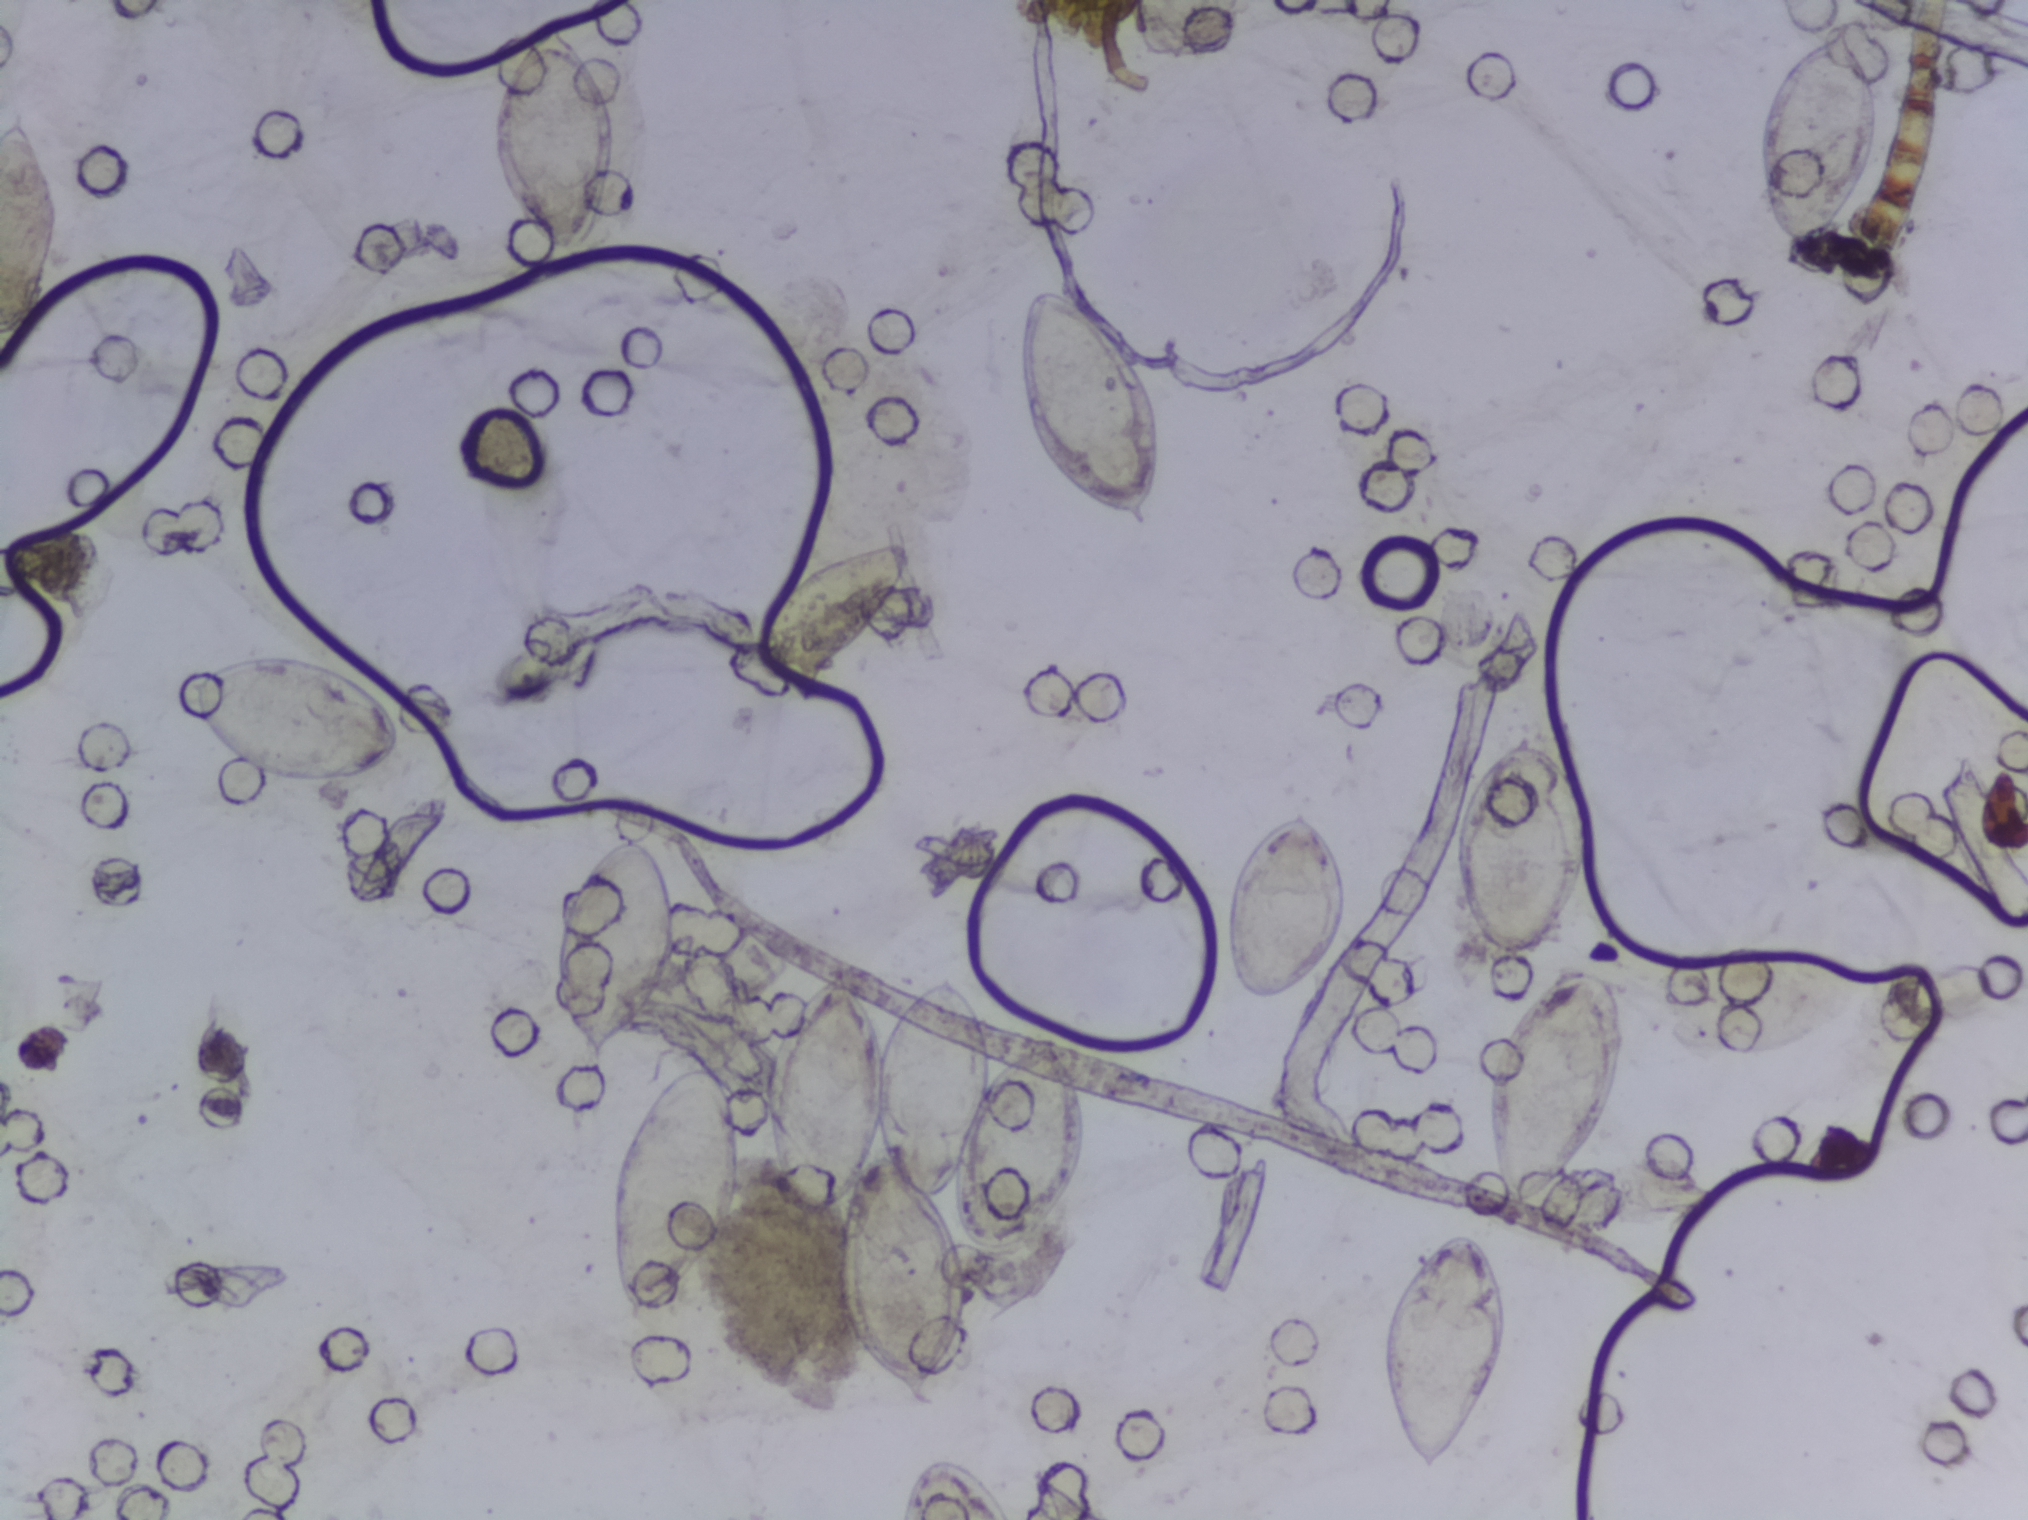
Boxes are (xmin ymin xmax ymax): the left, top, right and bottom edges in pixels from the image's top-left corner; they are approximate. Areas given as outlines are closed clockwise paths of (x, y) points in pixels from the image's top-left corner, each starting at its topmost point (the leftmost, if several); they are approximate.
The expert annotation outlines Schistosoma eggs in 14 areas, left to right: box (xmin=0 ymin=103 xmax=65 ymax=357) (reaching the left edge of the frame); box (xmin=175 ymin=649 xmax=398 ymax=789); box (xmin=491 ymin=8 xmax=620 ymax=255); box (xmin=544 ymin=834 xmax=673 ymax=1074); box (xmin=603 ymin=1057 xmax=738 ymax=1323); box (xmin=752 ymin=539 xmax=909 ymax=704); outline (844, 959), (872, 1004), (883, 1039), (896, 1015), (945, 968), (965, 974), (985, 1018), (989, 1073), (1007, 1054), (1052, 1031), (1073, 1066), (1087, 1113), (1079, 1183), (1055, 1229), (1029, 1253), (985, 1258), (972, 1252), (956, 1233), (950, 1197), (941, 1202), (969, 1267), (968, 1299), (950, 1358), (924, 1407), (888, 1387), (863, 1362), (846, 1326), (844, 1219), (817, 1228), (793, 1224), (767, 1144), (764, 1096), (782, 1024), (798, 995) (a cluster of eggs); box (xmin=896 ymin=1456 xmax=1015 ymax=1519) (reaching the bottom edge of the frame); box (xmin=1011 ymin=285 xmax=1161 ymax=532); box (xmin=1215 ymin=804 xmax=1352 ymax=1013); box (xmin=1377 ymin=1229 xmax=1509 ymax=1473); box (xmin=1456 ymin=726 xmax=1593 ymax=961); box (xmin=1487 ymin=960 xmax=1626 ymax=1220); box (xmin=1748 ymin=18 xmax=1883 ymax=265). Marked pixels, not the boxes and the outline around them: about 12% of the image. A single outlined area may contain several eggs.
Urine filtration membrane under a 4× objective, photographed by an automated digital microscope.